Urine filtration membrane under a 4× objective, photographed by an automated digital microscope.
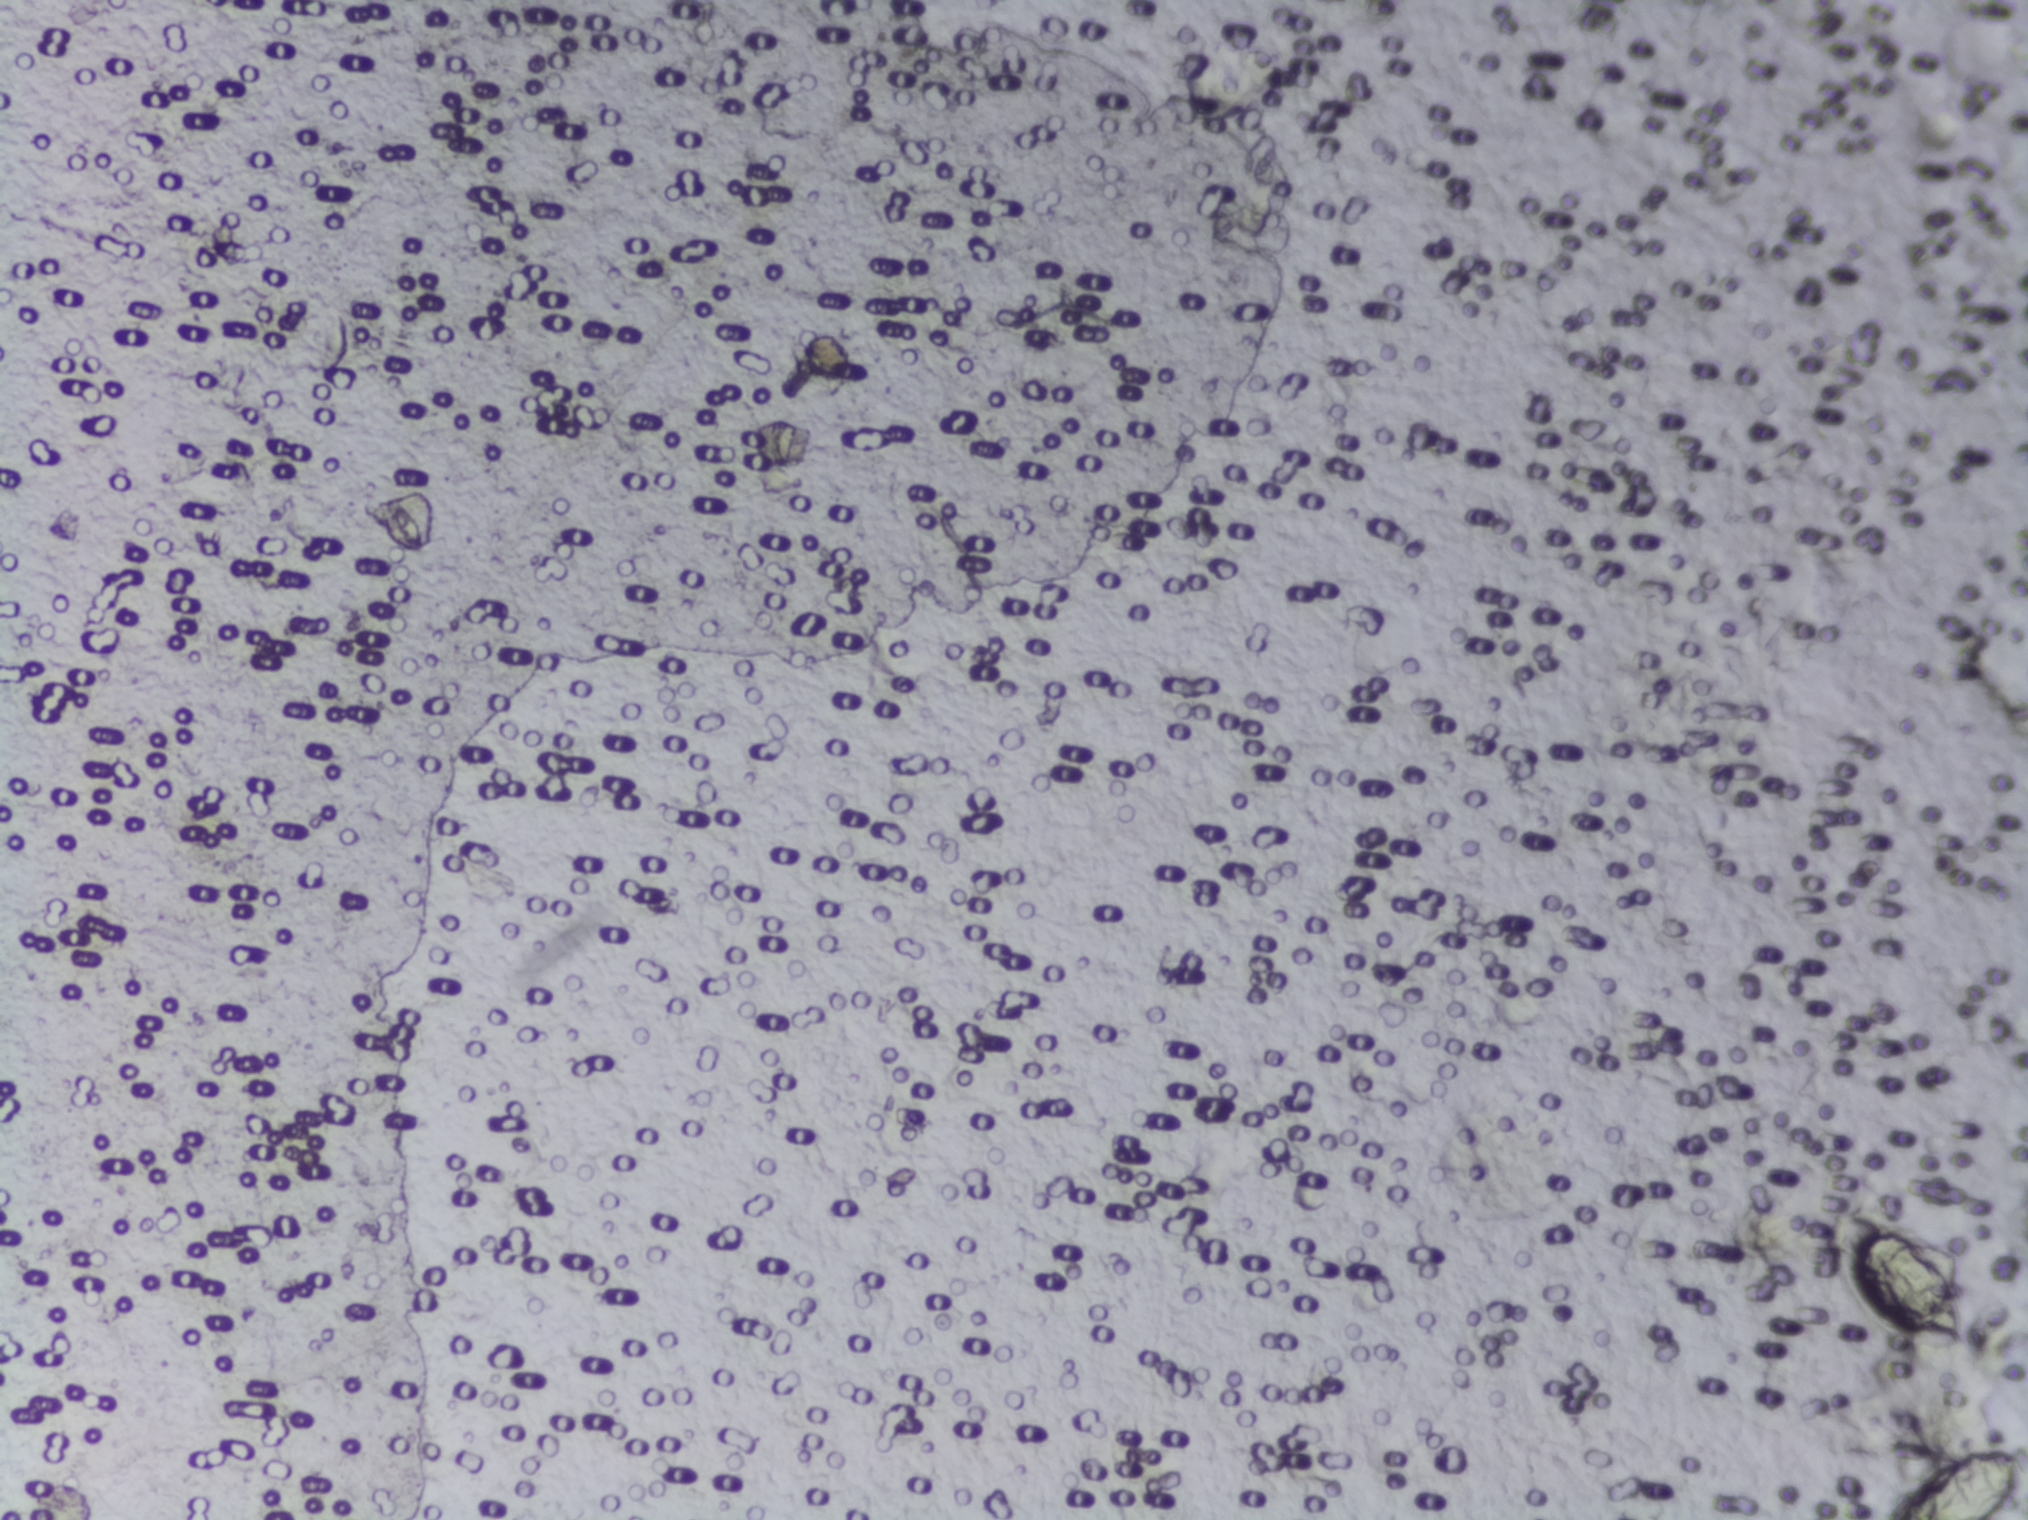
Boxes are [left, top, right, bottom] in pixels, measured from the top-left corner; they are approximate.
Two areas of this image are outlined as Schistosoma eggs, from left to right: [1838, 1219, 1969, 1350] and [1883, 1442, 2025, 1519] (reaching the bottom edge of the frame). An outlined area can hold more than one egg.